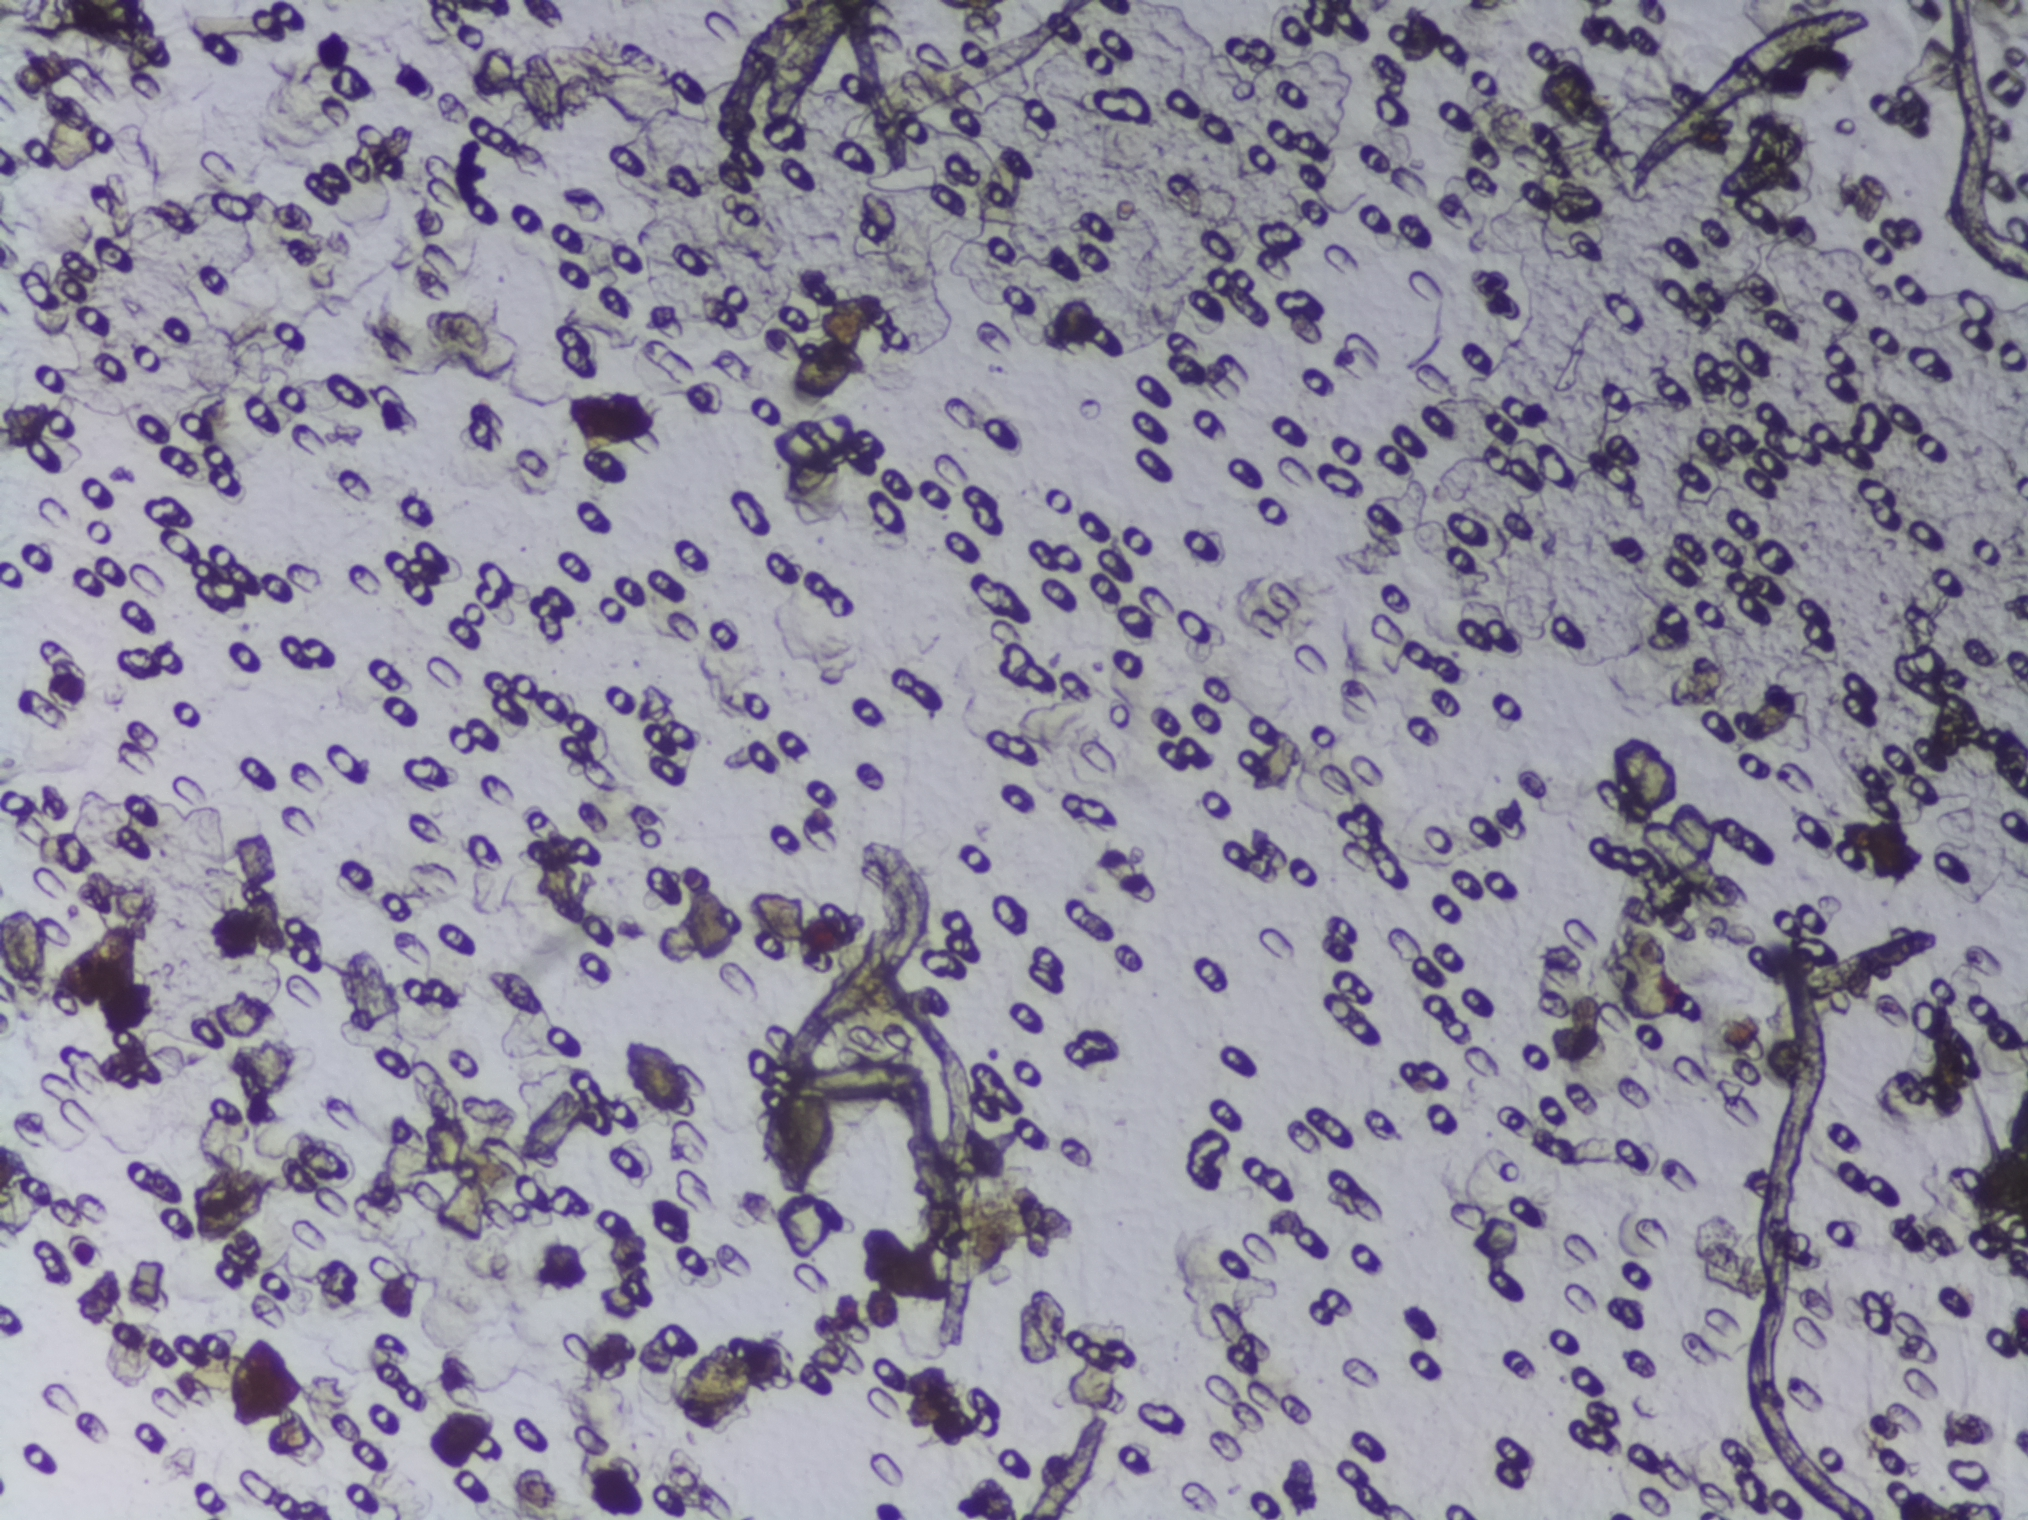
Microscope photograph (4× objective) of a membrane that a urine sample was filtered through.
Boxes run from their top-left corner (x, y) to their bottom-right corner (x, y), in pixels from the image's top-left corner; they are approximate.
Schistosoma eggs are outlined in one area of this image: (759, 1043) to (837, 1200). An outlined area can hold more than one egg.